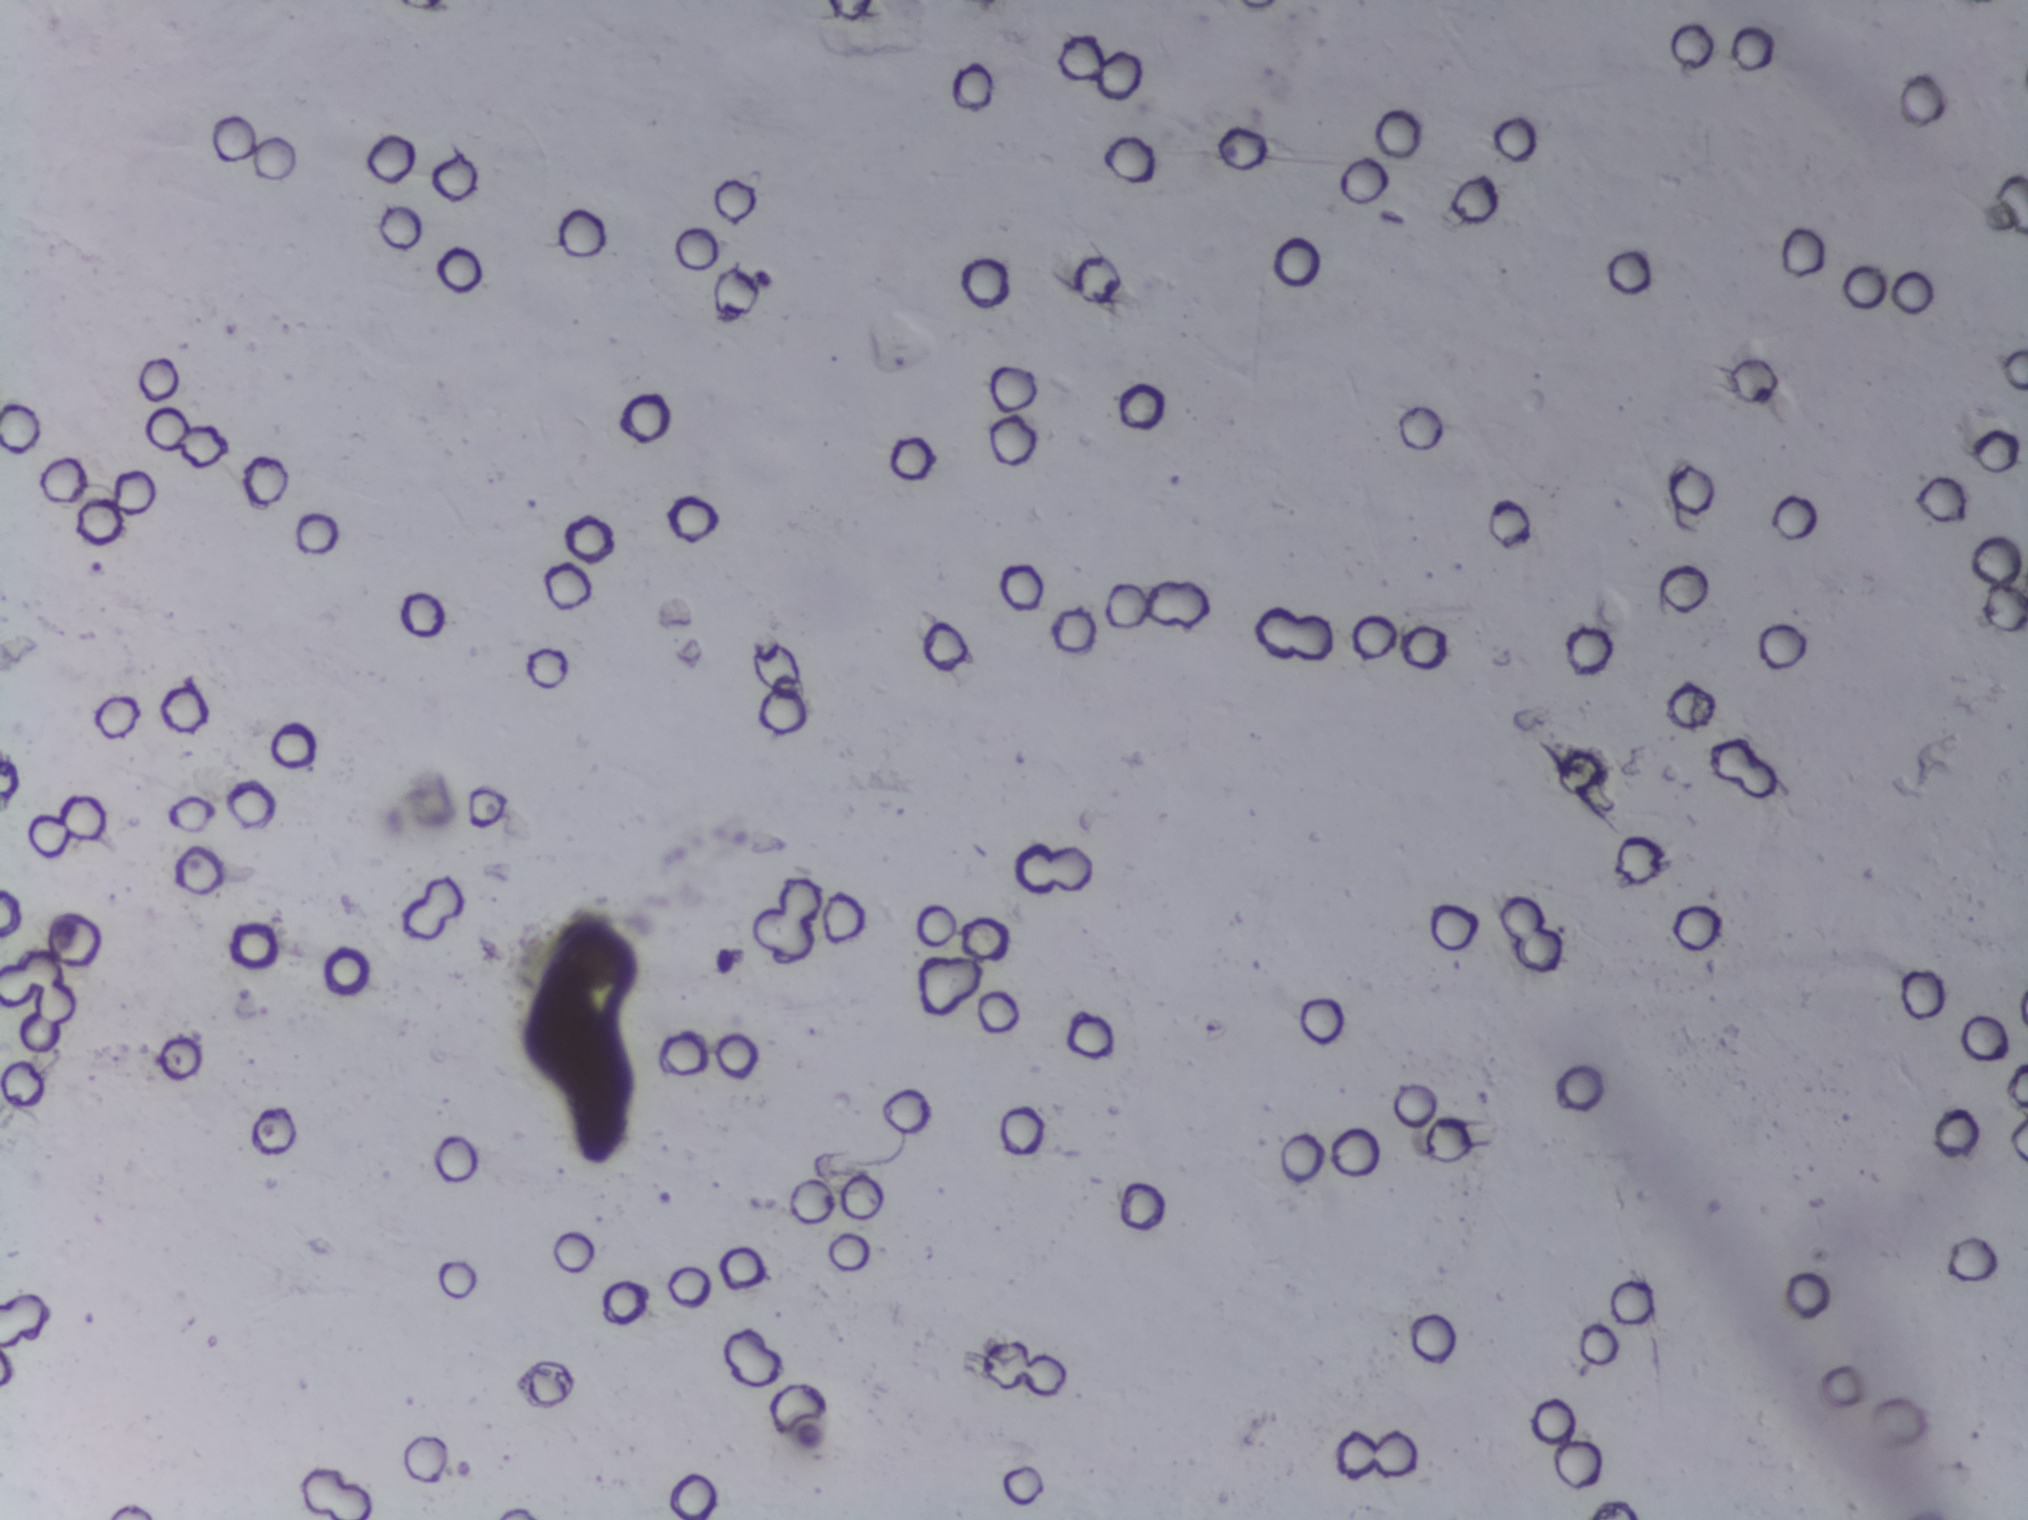
Urine filtration membrane under a 4× objective, photographed by an automated digital microscope.
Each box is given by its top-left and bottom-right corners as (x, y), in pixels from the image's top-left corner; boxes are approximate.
No area of this image was outlined as a Schistosoma egg.